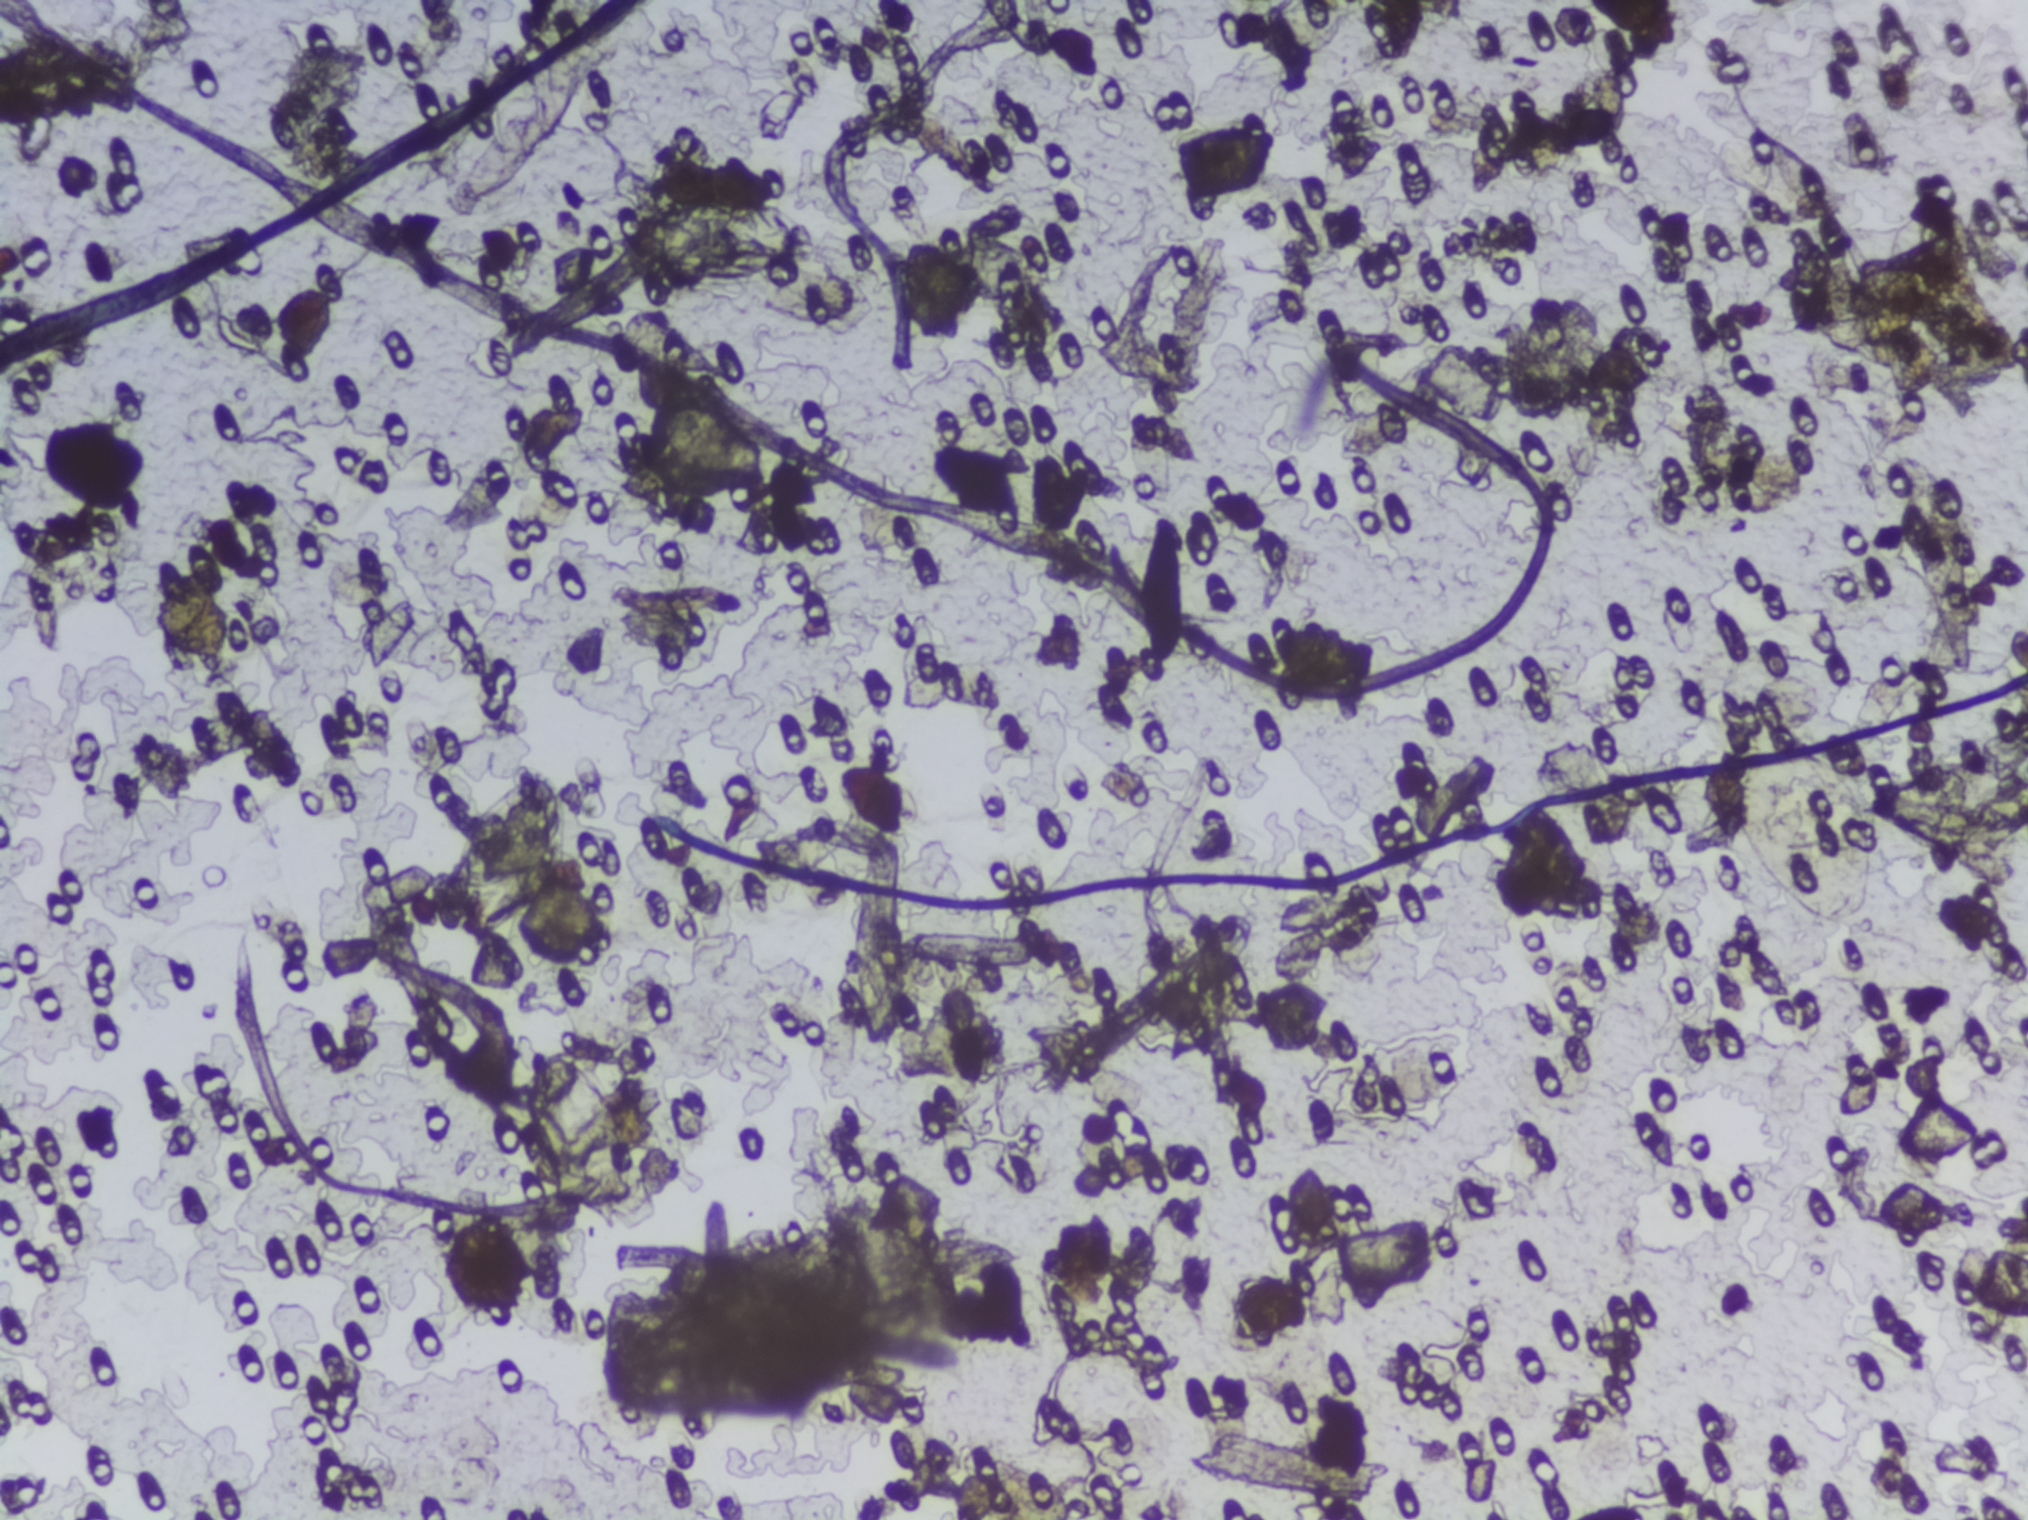
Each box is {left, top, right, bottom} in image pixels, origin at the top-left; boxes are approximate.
Three areas of this image are outlined as Schistosoma eggs, from left to right: {527, 1034, 646, 1237}; {691, 180, 866, 335}; {1717, 694, 1889, 925}. Marked pixels, not the boxes around them: about 2.1% of the image. An outlined area can hold more than one egg. Any one outlined egg may, rarely, be S. mansoni rather than S. haematobium.
Urine filtration membrane under a 4× objective, photographed by an automated digital microscope. The image covers about 1.5 × 1.1 mm of the membrane.